Photomicrograph of a urine filtration membrane, 4× objective.
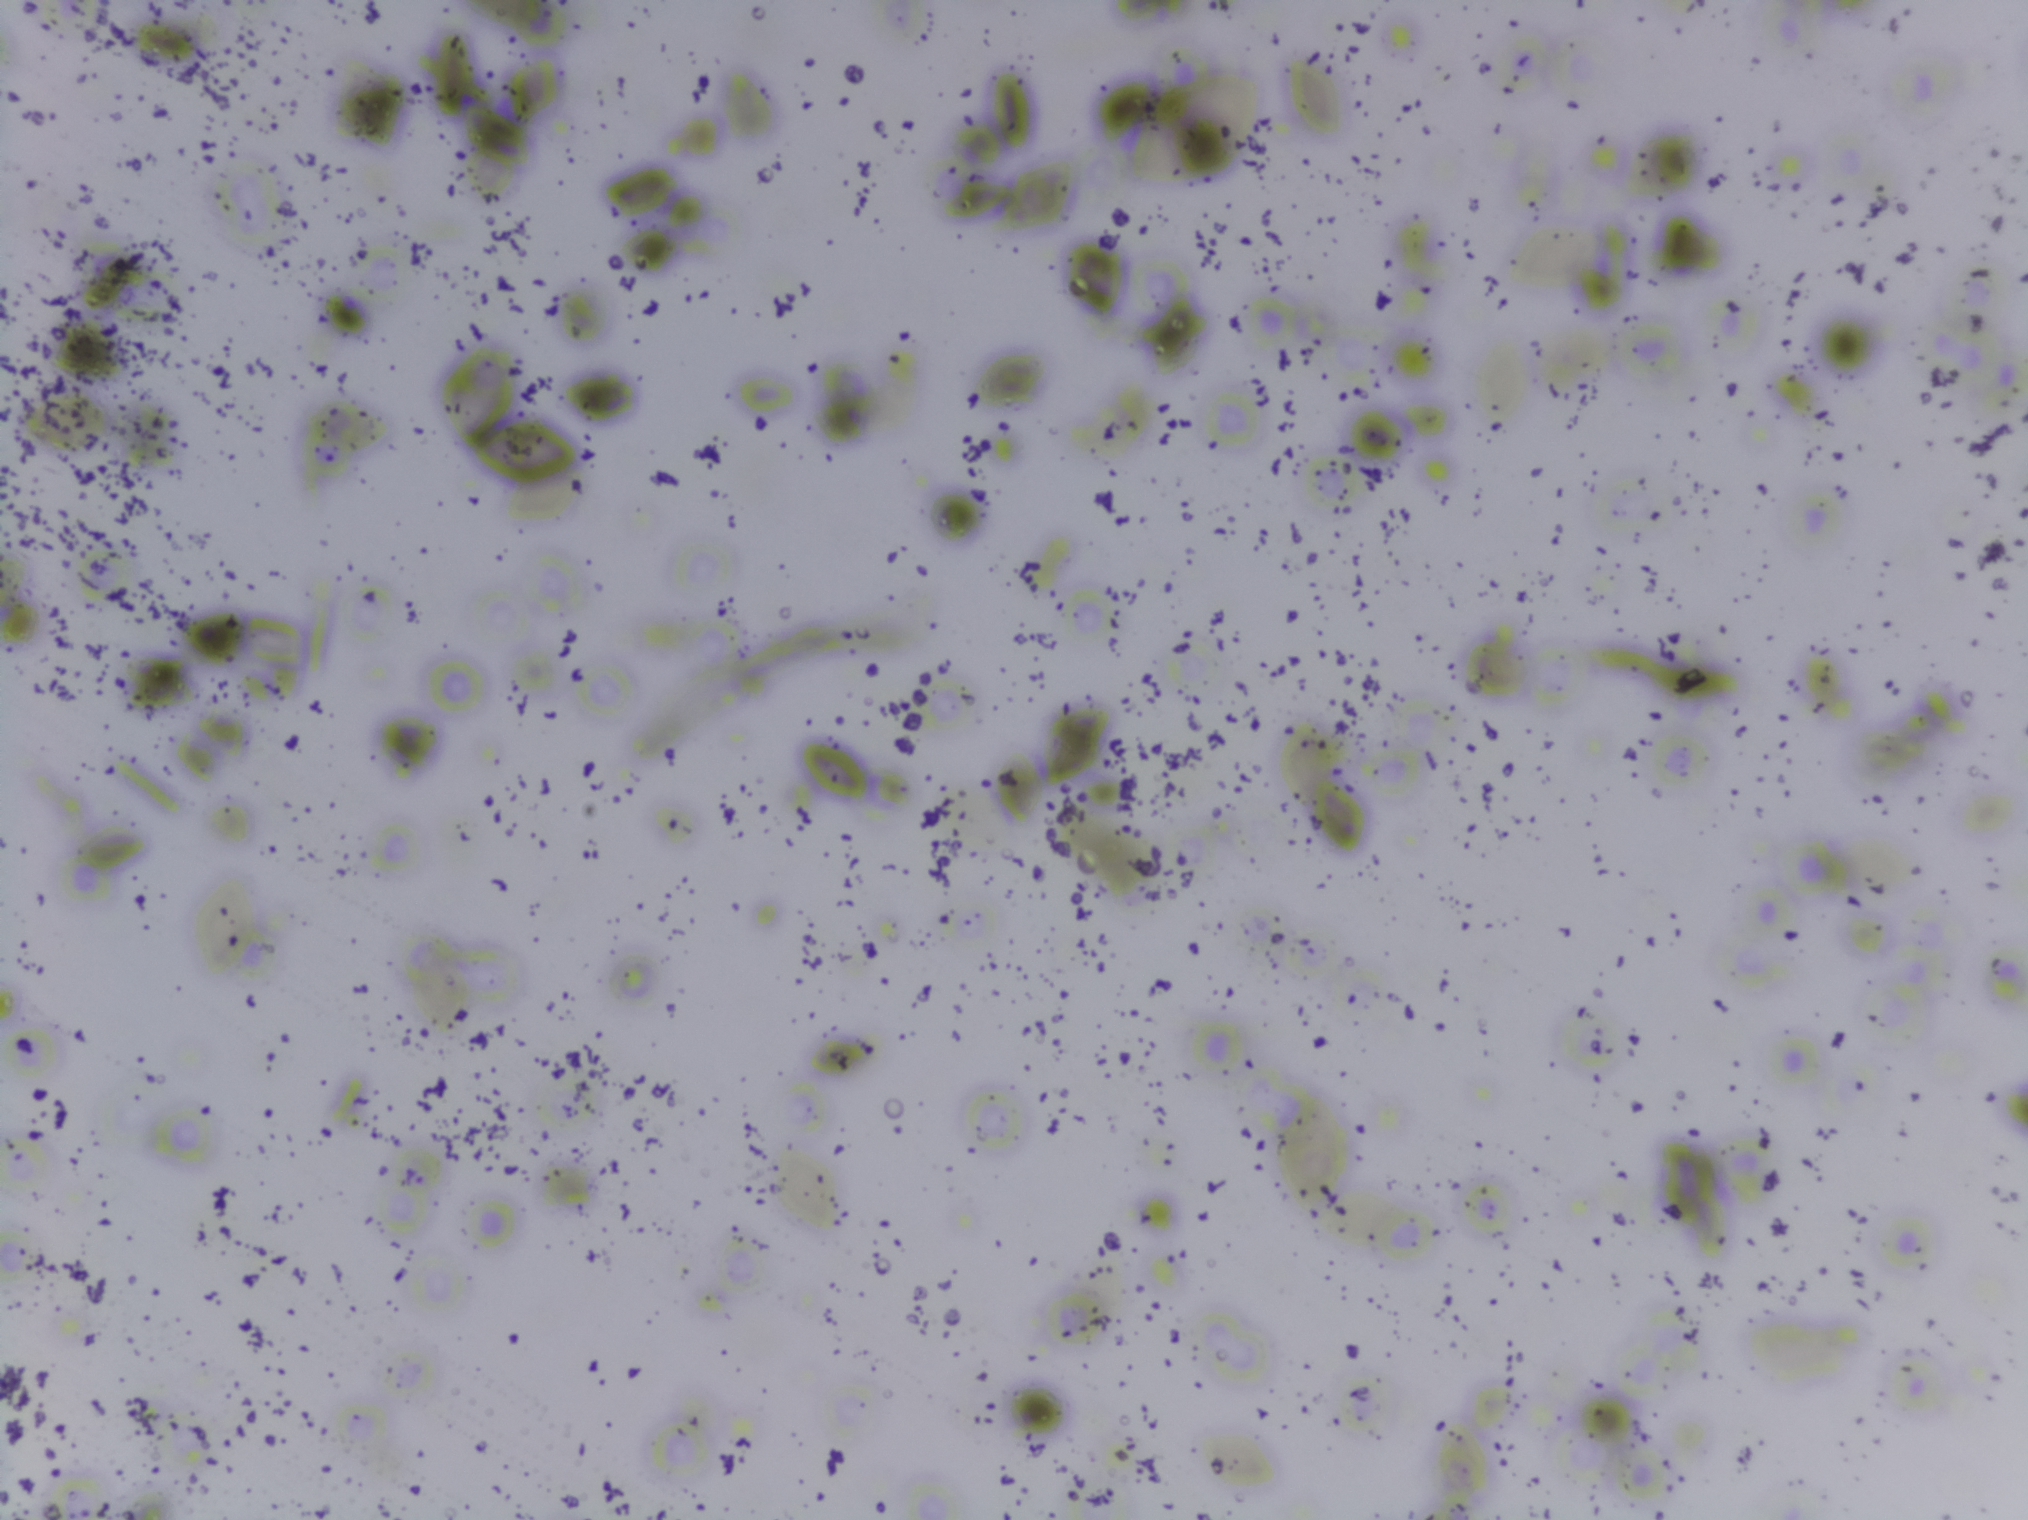
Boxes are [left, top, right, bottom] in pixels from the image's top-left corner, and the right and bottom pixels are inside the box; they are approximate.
No area of this image was outlined as a Schistosoma egg.